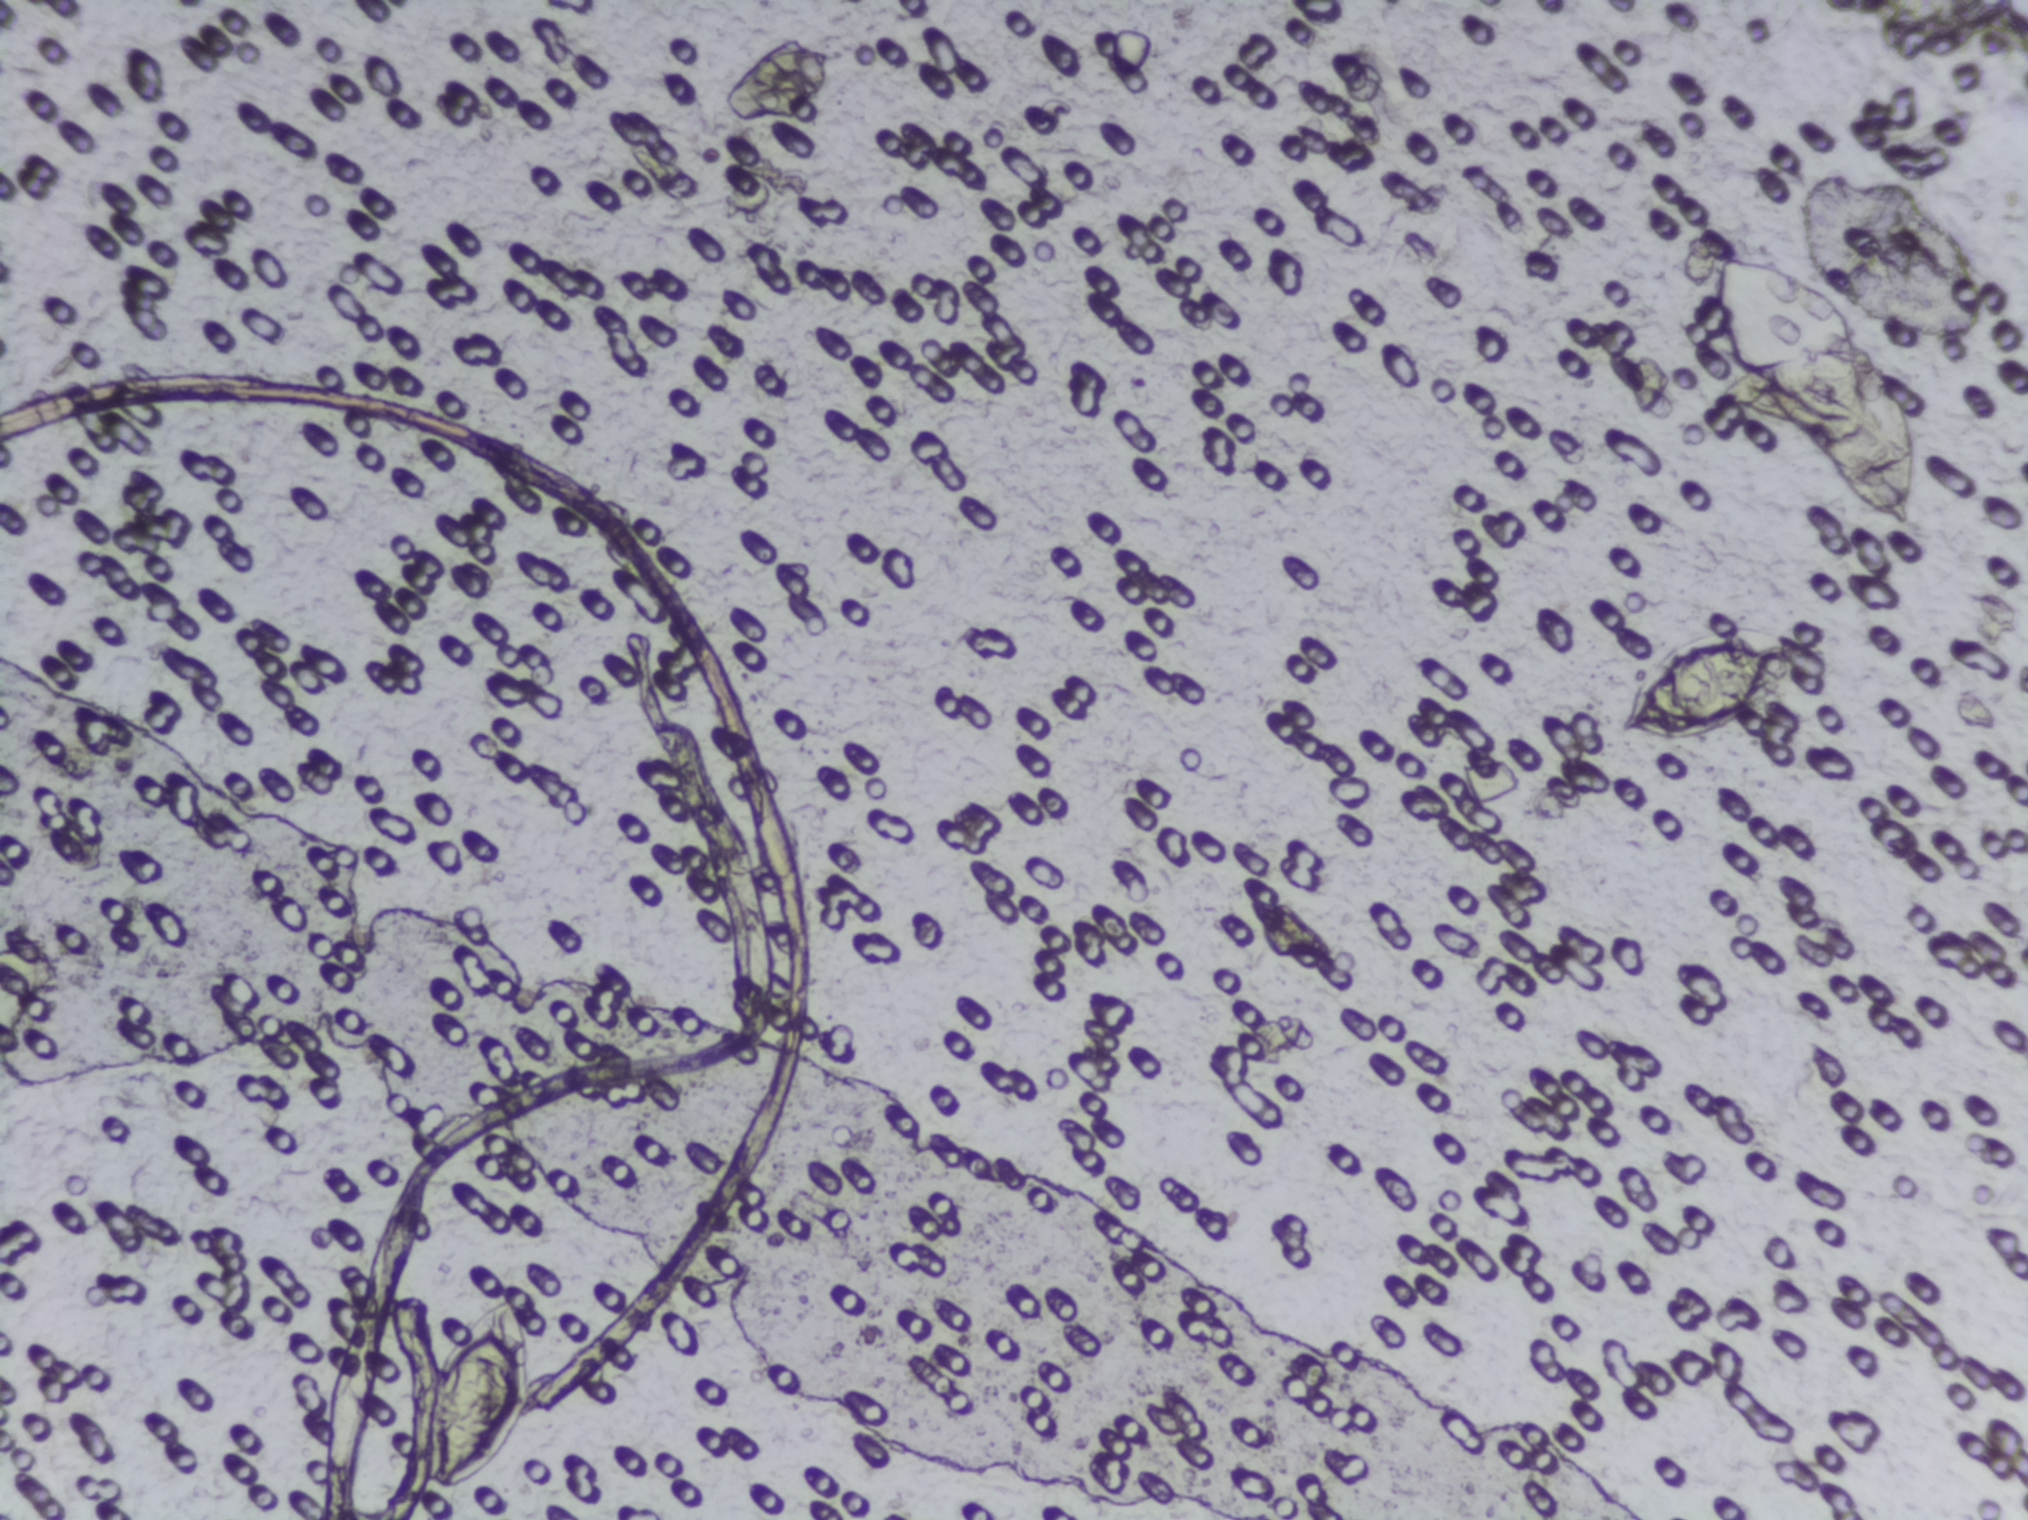
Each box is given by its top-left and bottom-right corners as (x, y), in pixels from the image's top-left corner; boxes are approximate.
Schistosoma eggs are outlined in the expert annotation at top-left (409, 1288), bottom-right (553, 1514); top-left (1590, 608), bottom-right (1808, 763); top-left (1804, 480), bottom-right (1811, 499); top-left (1705, 230), bottom-right (1947, 540). A single outlined area may contain several eggs.
Microscope photograph (4× objective) of a membrane that a urine sample was filtered through. Field of view: about 1.5 mm wide and 1.1 mm high.